One field of view of a urine filter membrane, 4× objective, 2028 × 1520 pixels.
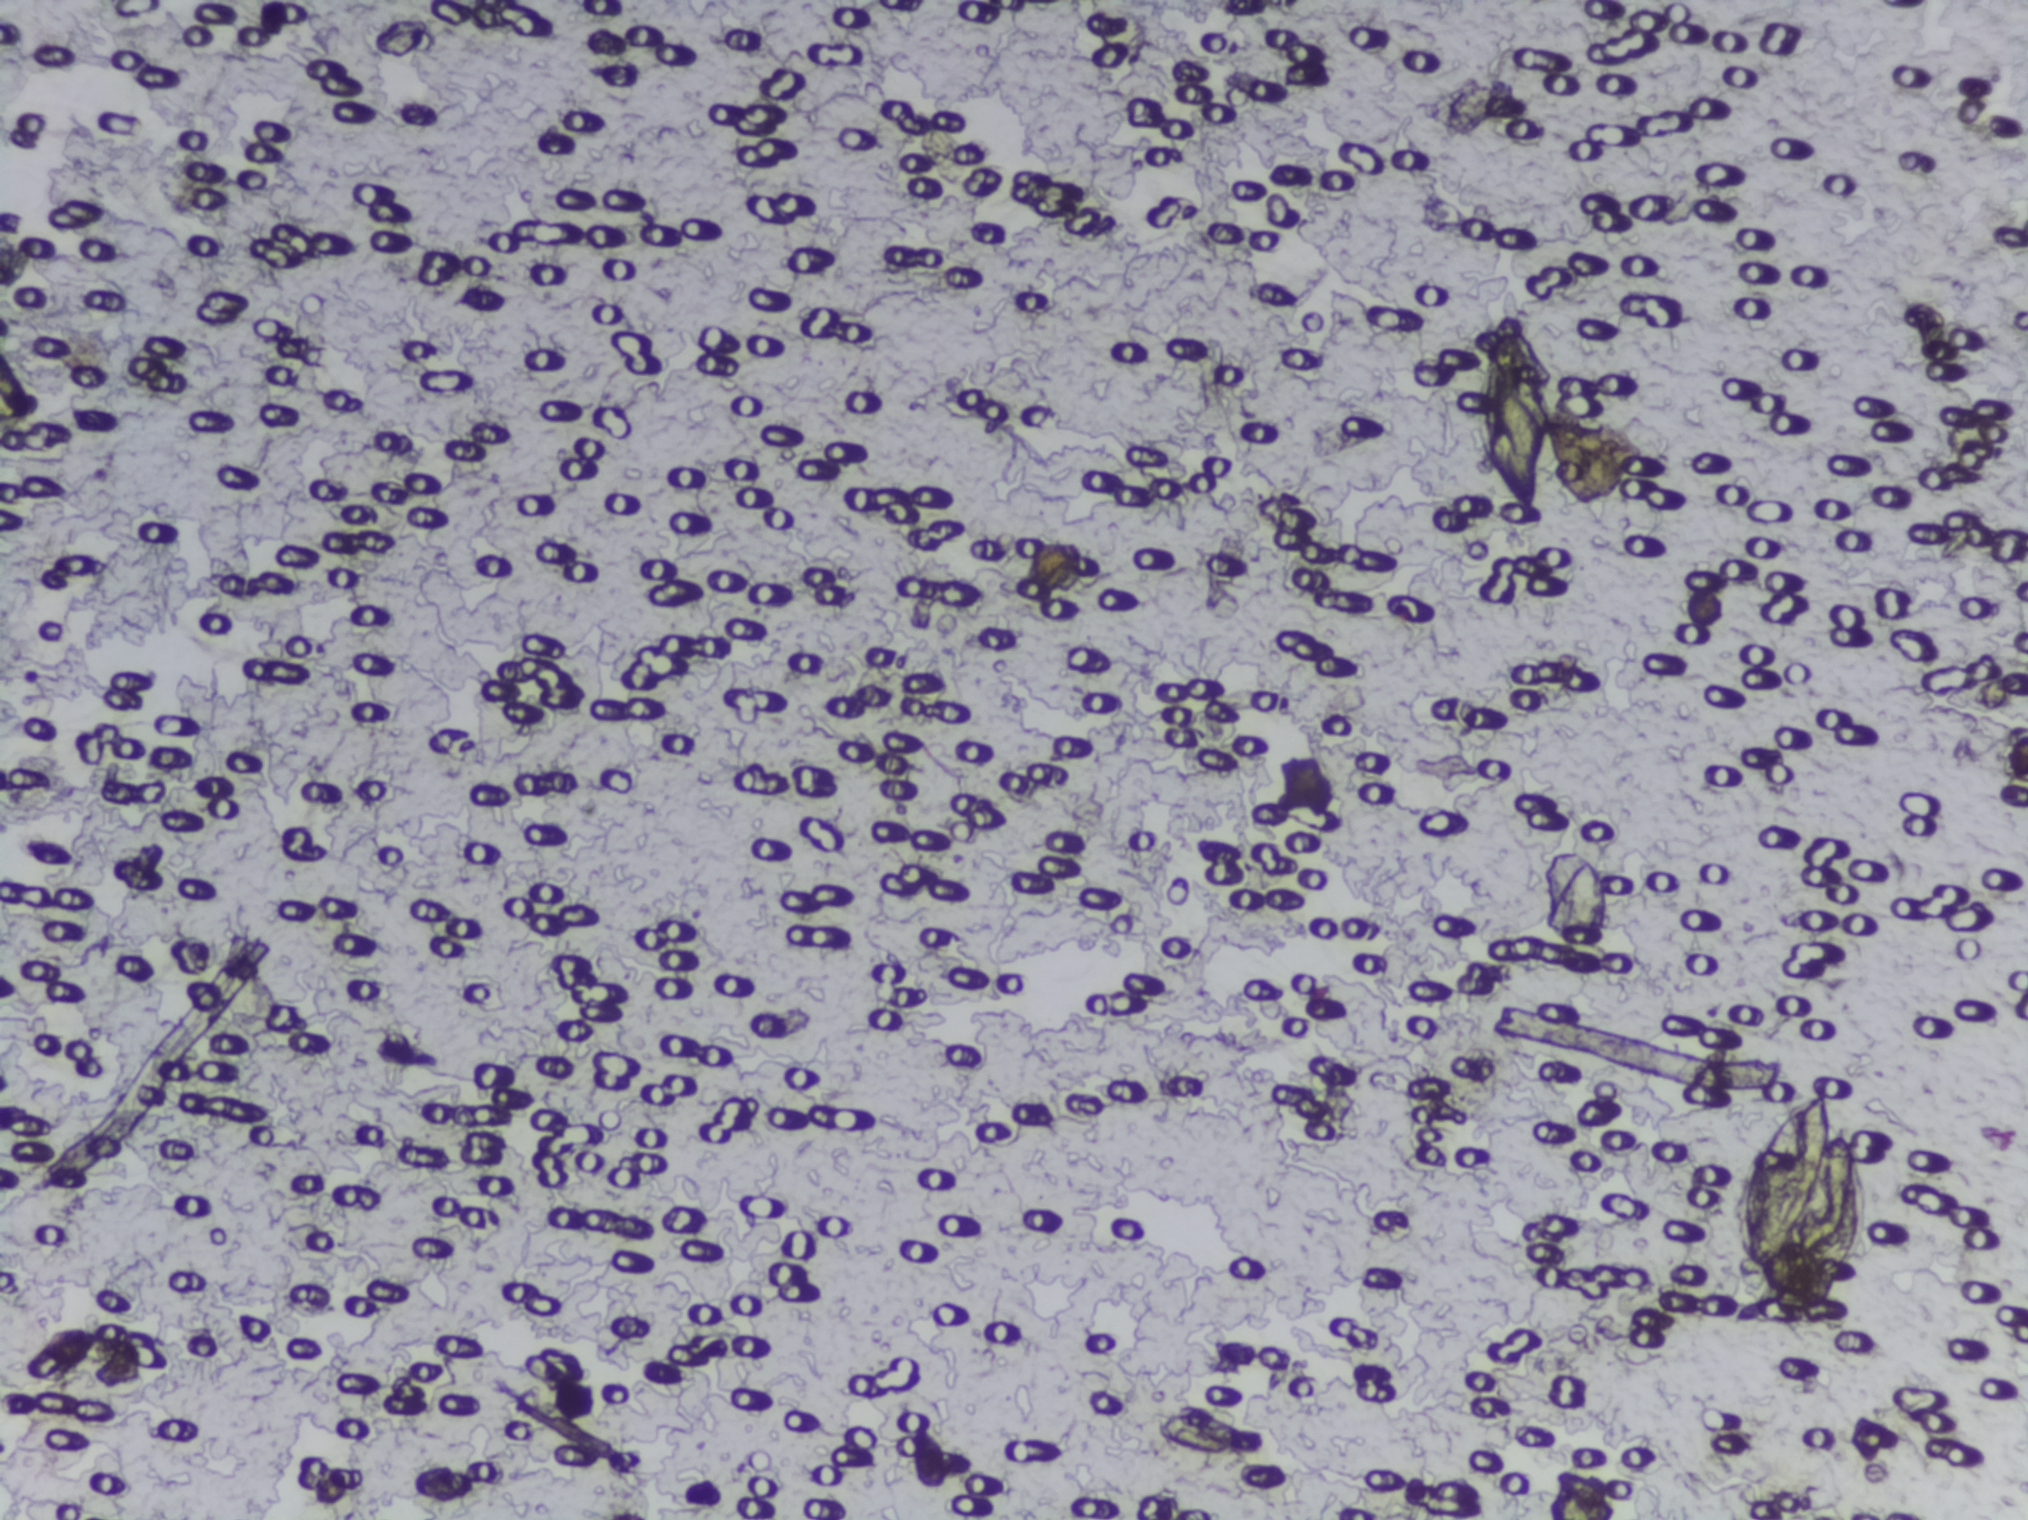
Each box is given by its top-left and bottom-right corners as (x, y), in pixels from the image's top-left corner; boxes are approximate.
Two areas of this image are outlined as Schistosoma eggs, from left to right: top-left (1453, 303), bottom-right (1567, 524) and top-left (1724, 1070), bottom-right (1883, 1333). The marked pixels themselves, not the boxes around them, cover about 1.7% of the image. A single outlined area may contain several eggs.